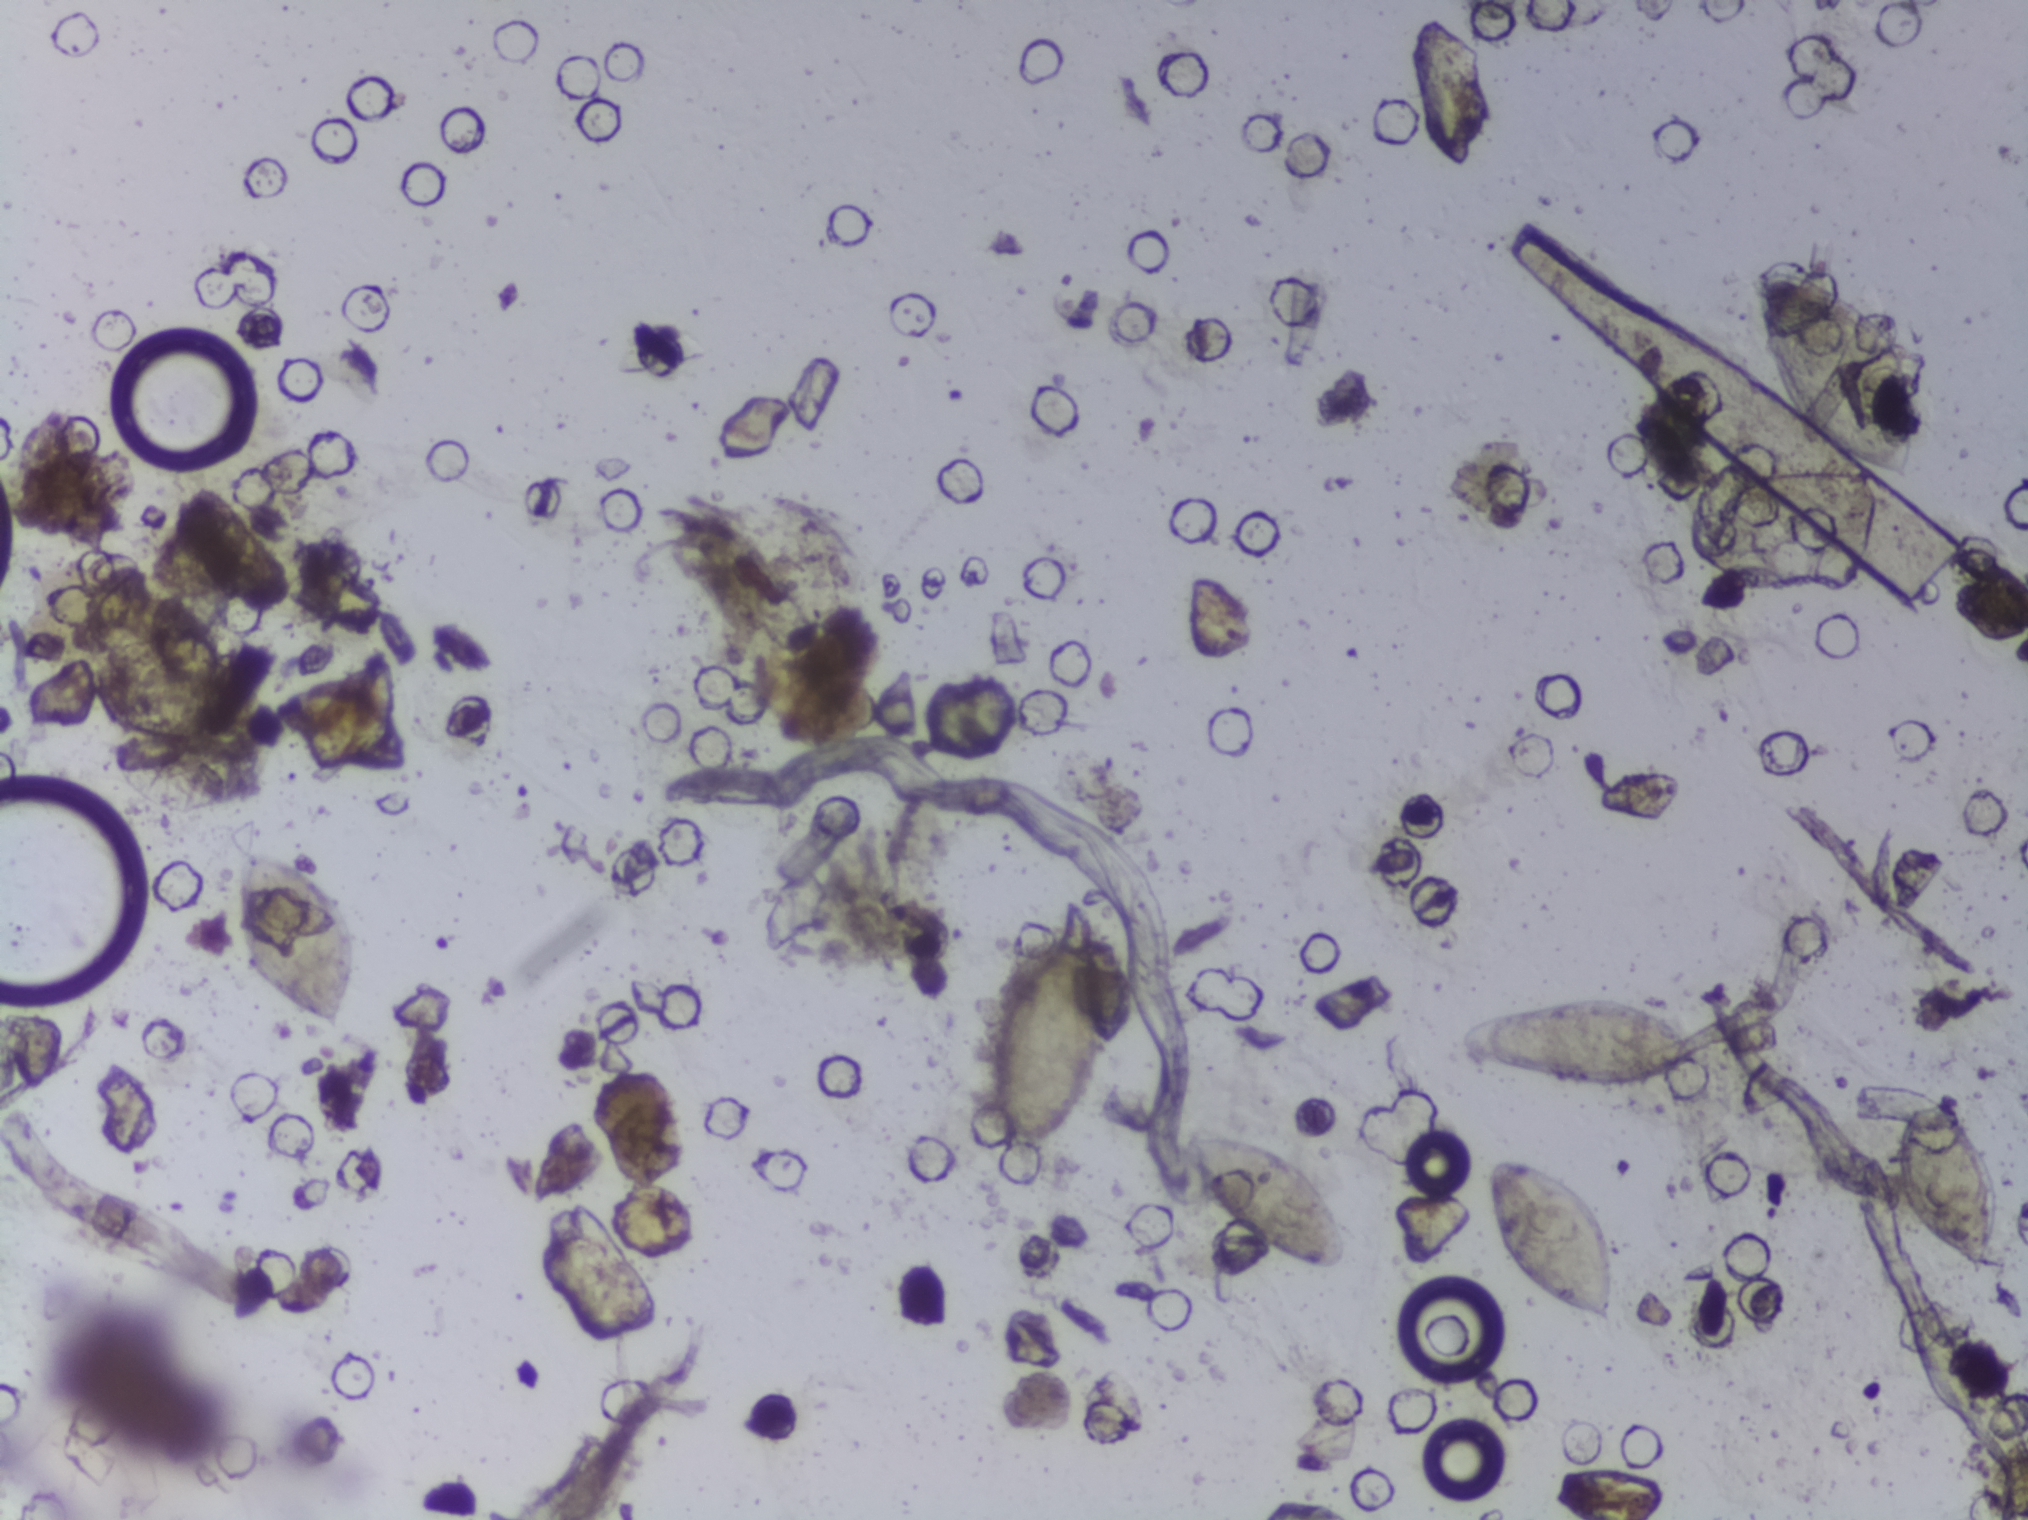
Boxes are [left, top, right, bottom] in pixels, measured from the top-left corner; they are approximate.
Schistosoma eggs are outlined in six areas of this image, listed from left to right: [227, 852, 357, 1035]; [993, 934, 1100, 1154]; [1180, 1130, 1348, 1273]; [1457, 992, 1706, 1088]; [1488, 1155, 1616, 1331]; [1891, 1098, 1998, 1275]. A single outlined area may contain several eggs.
Urine filter membrane photographed through a 4× microscope objective.